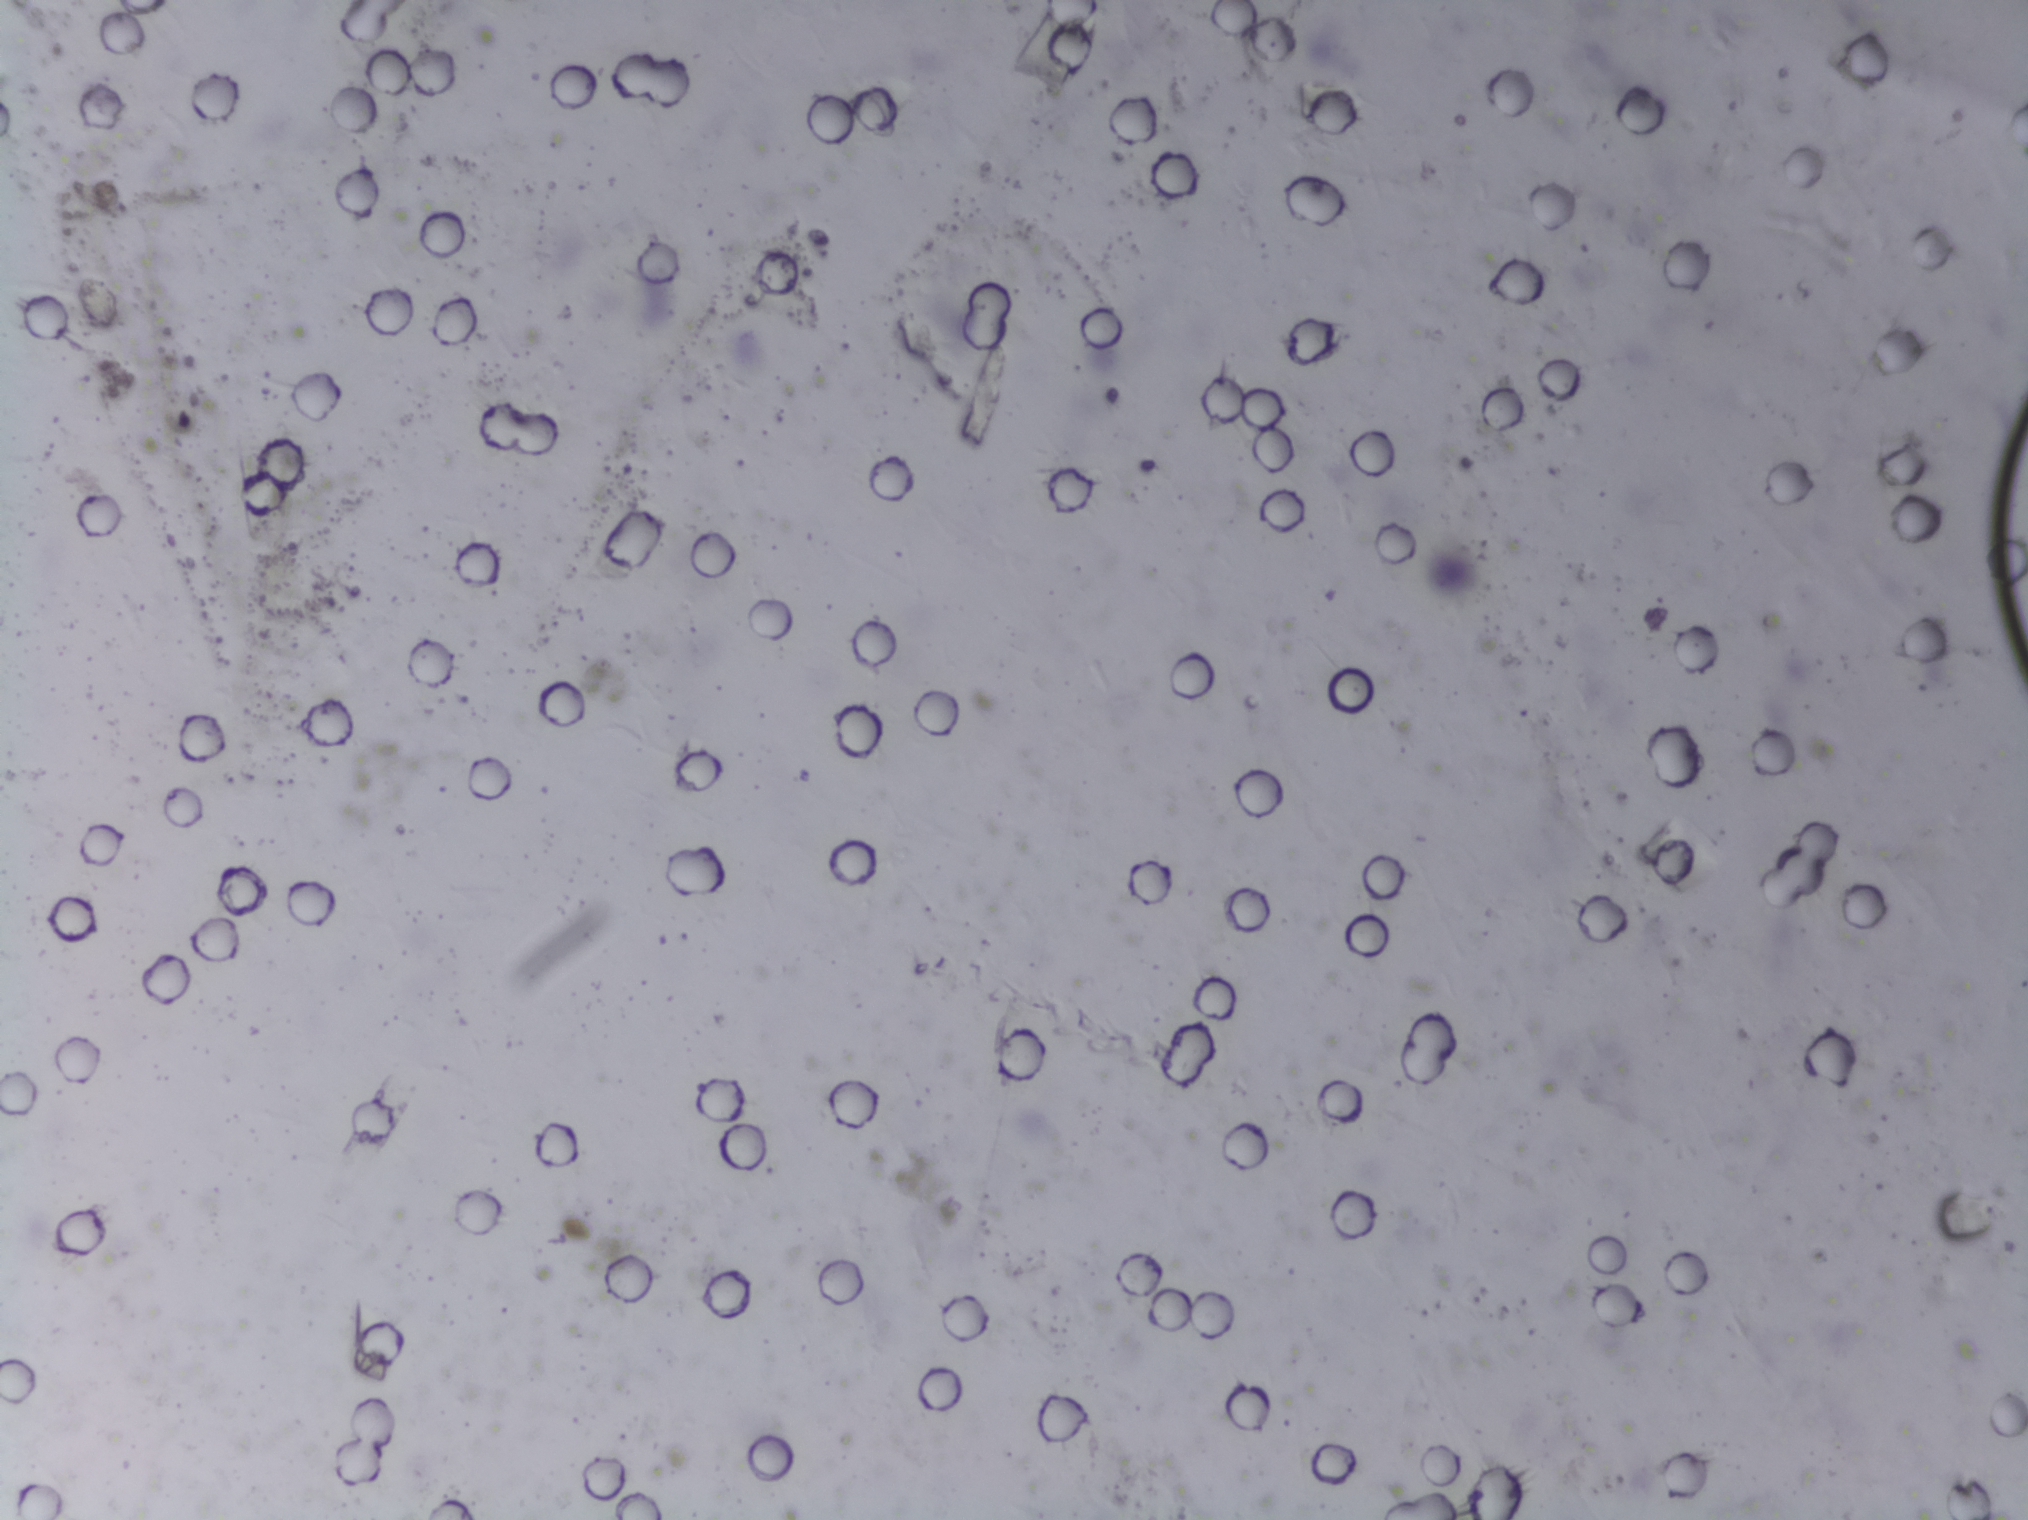
Urine filtration membrane under a 4× objective, photographed by an automated digital microscope. Field of view: about 1.5 mm wide and 1.1 mm high.
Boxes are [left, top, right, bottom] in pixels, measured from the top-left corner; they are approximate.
The expert annotation marks no Schistosoma egg in this field of view.